Photomicrograph of a urine filtration membrane, 4× objective.
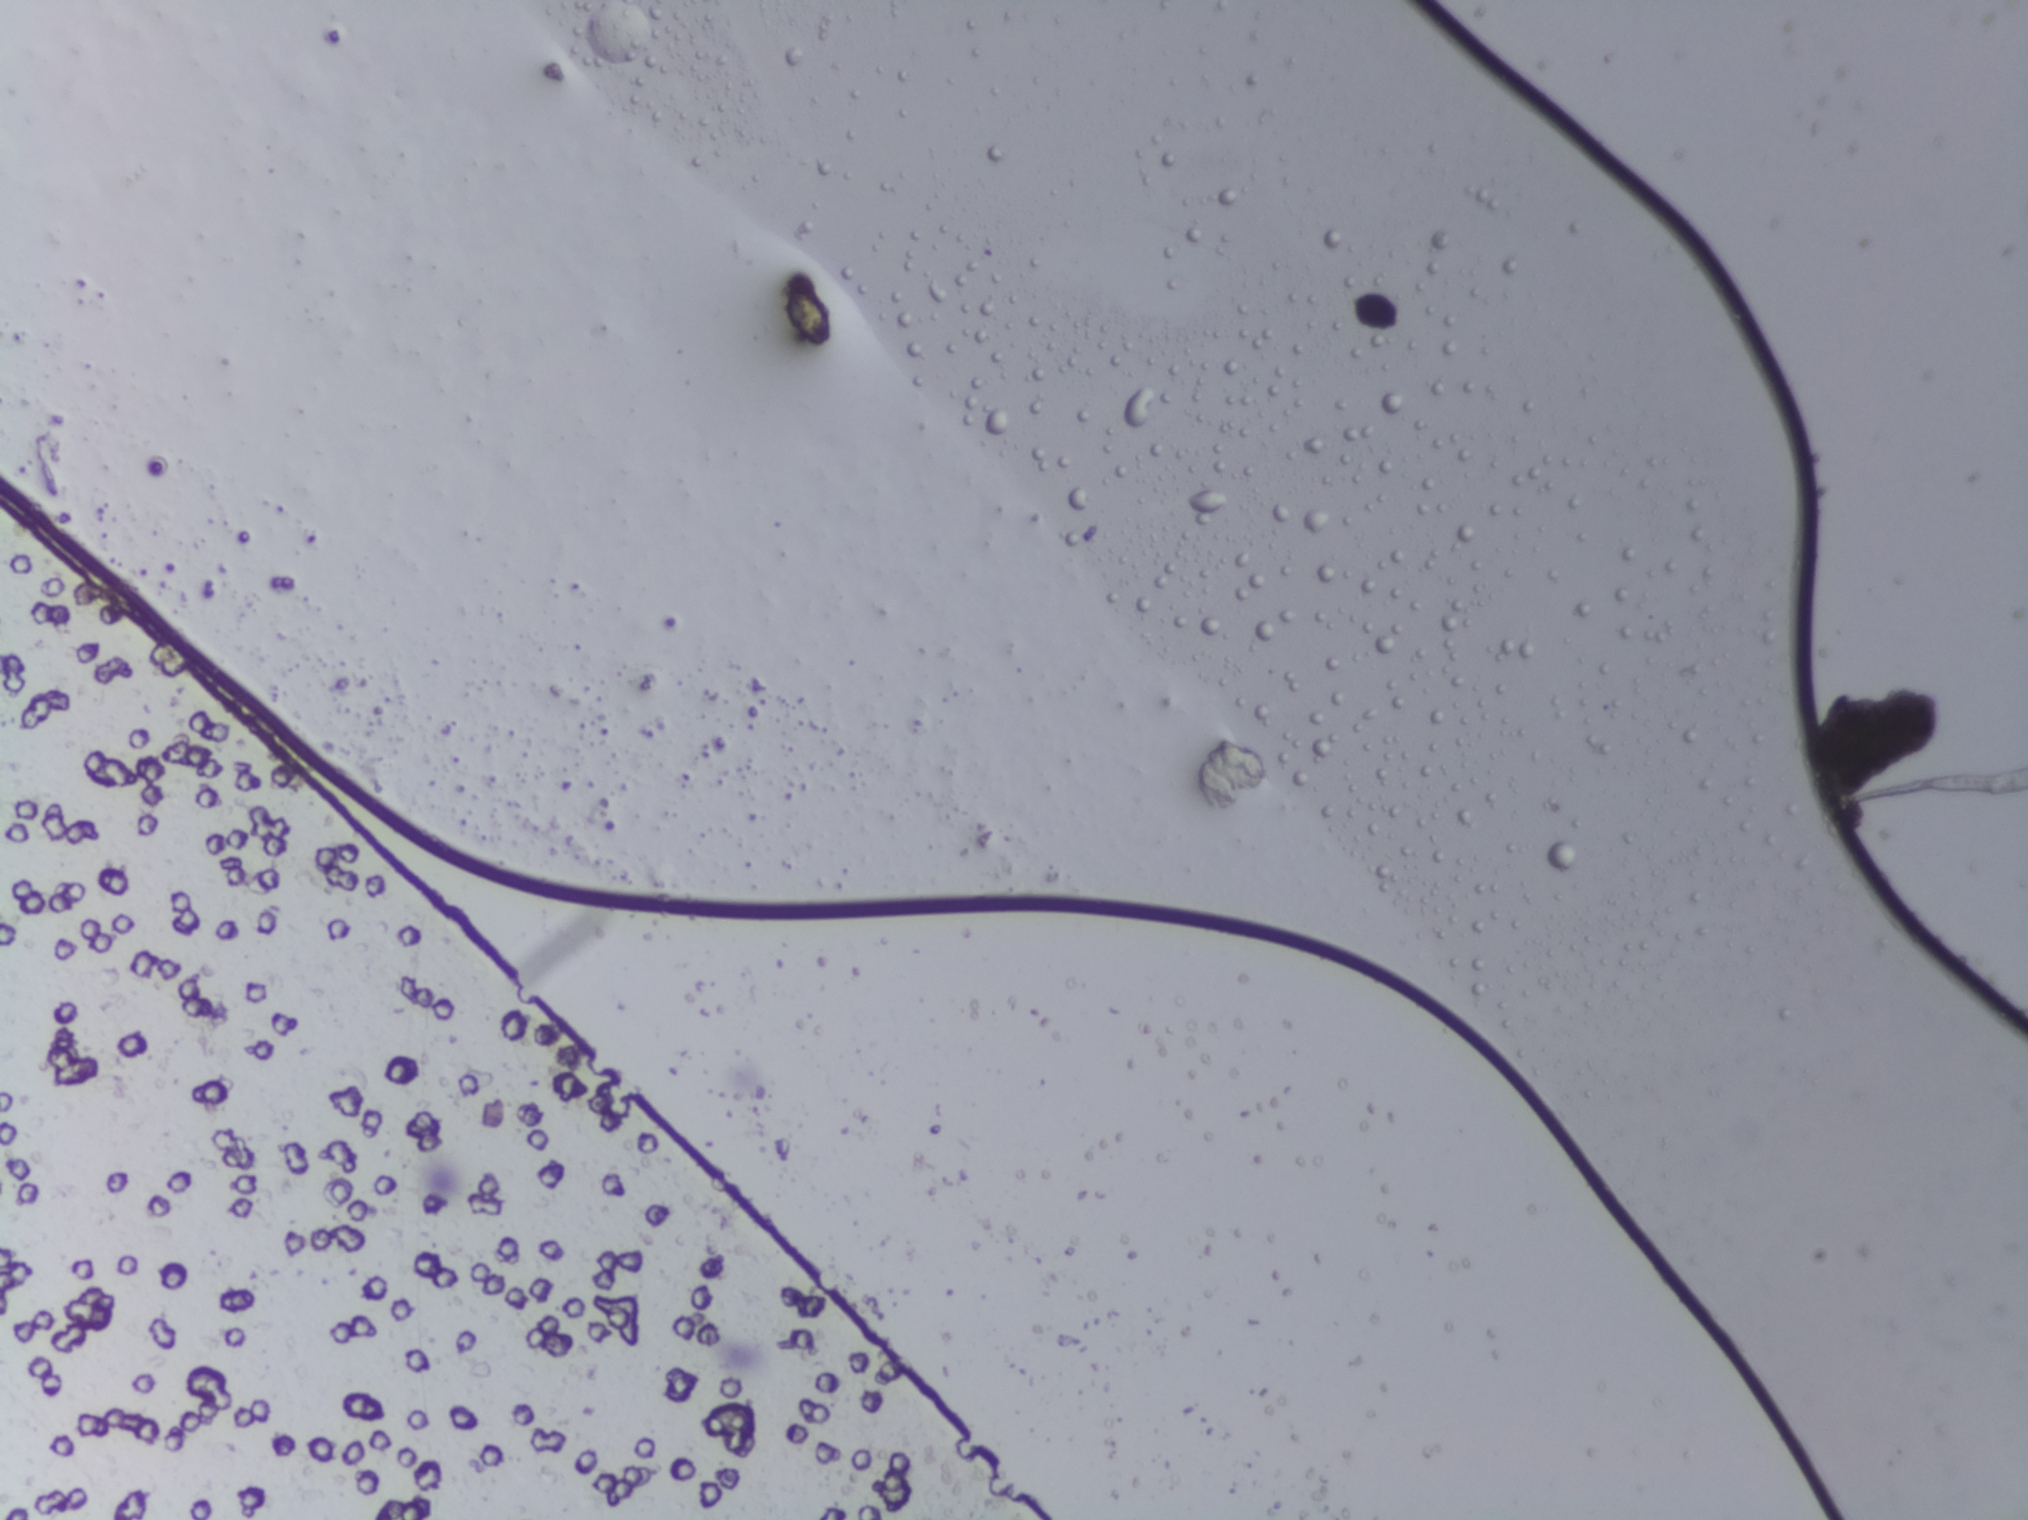
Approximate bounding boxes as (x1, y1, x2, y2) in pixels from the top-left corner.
No area of this image was outlined as a Schistosoma egg.